Urine filtration membrane under a 4× objective, photographed by an automated digital microscope.
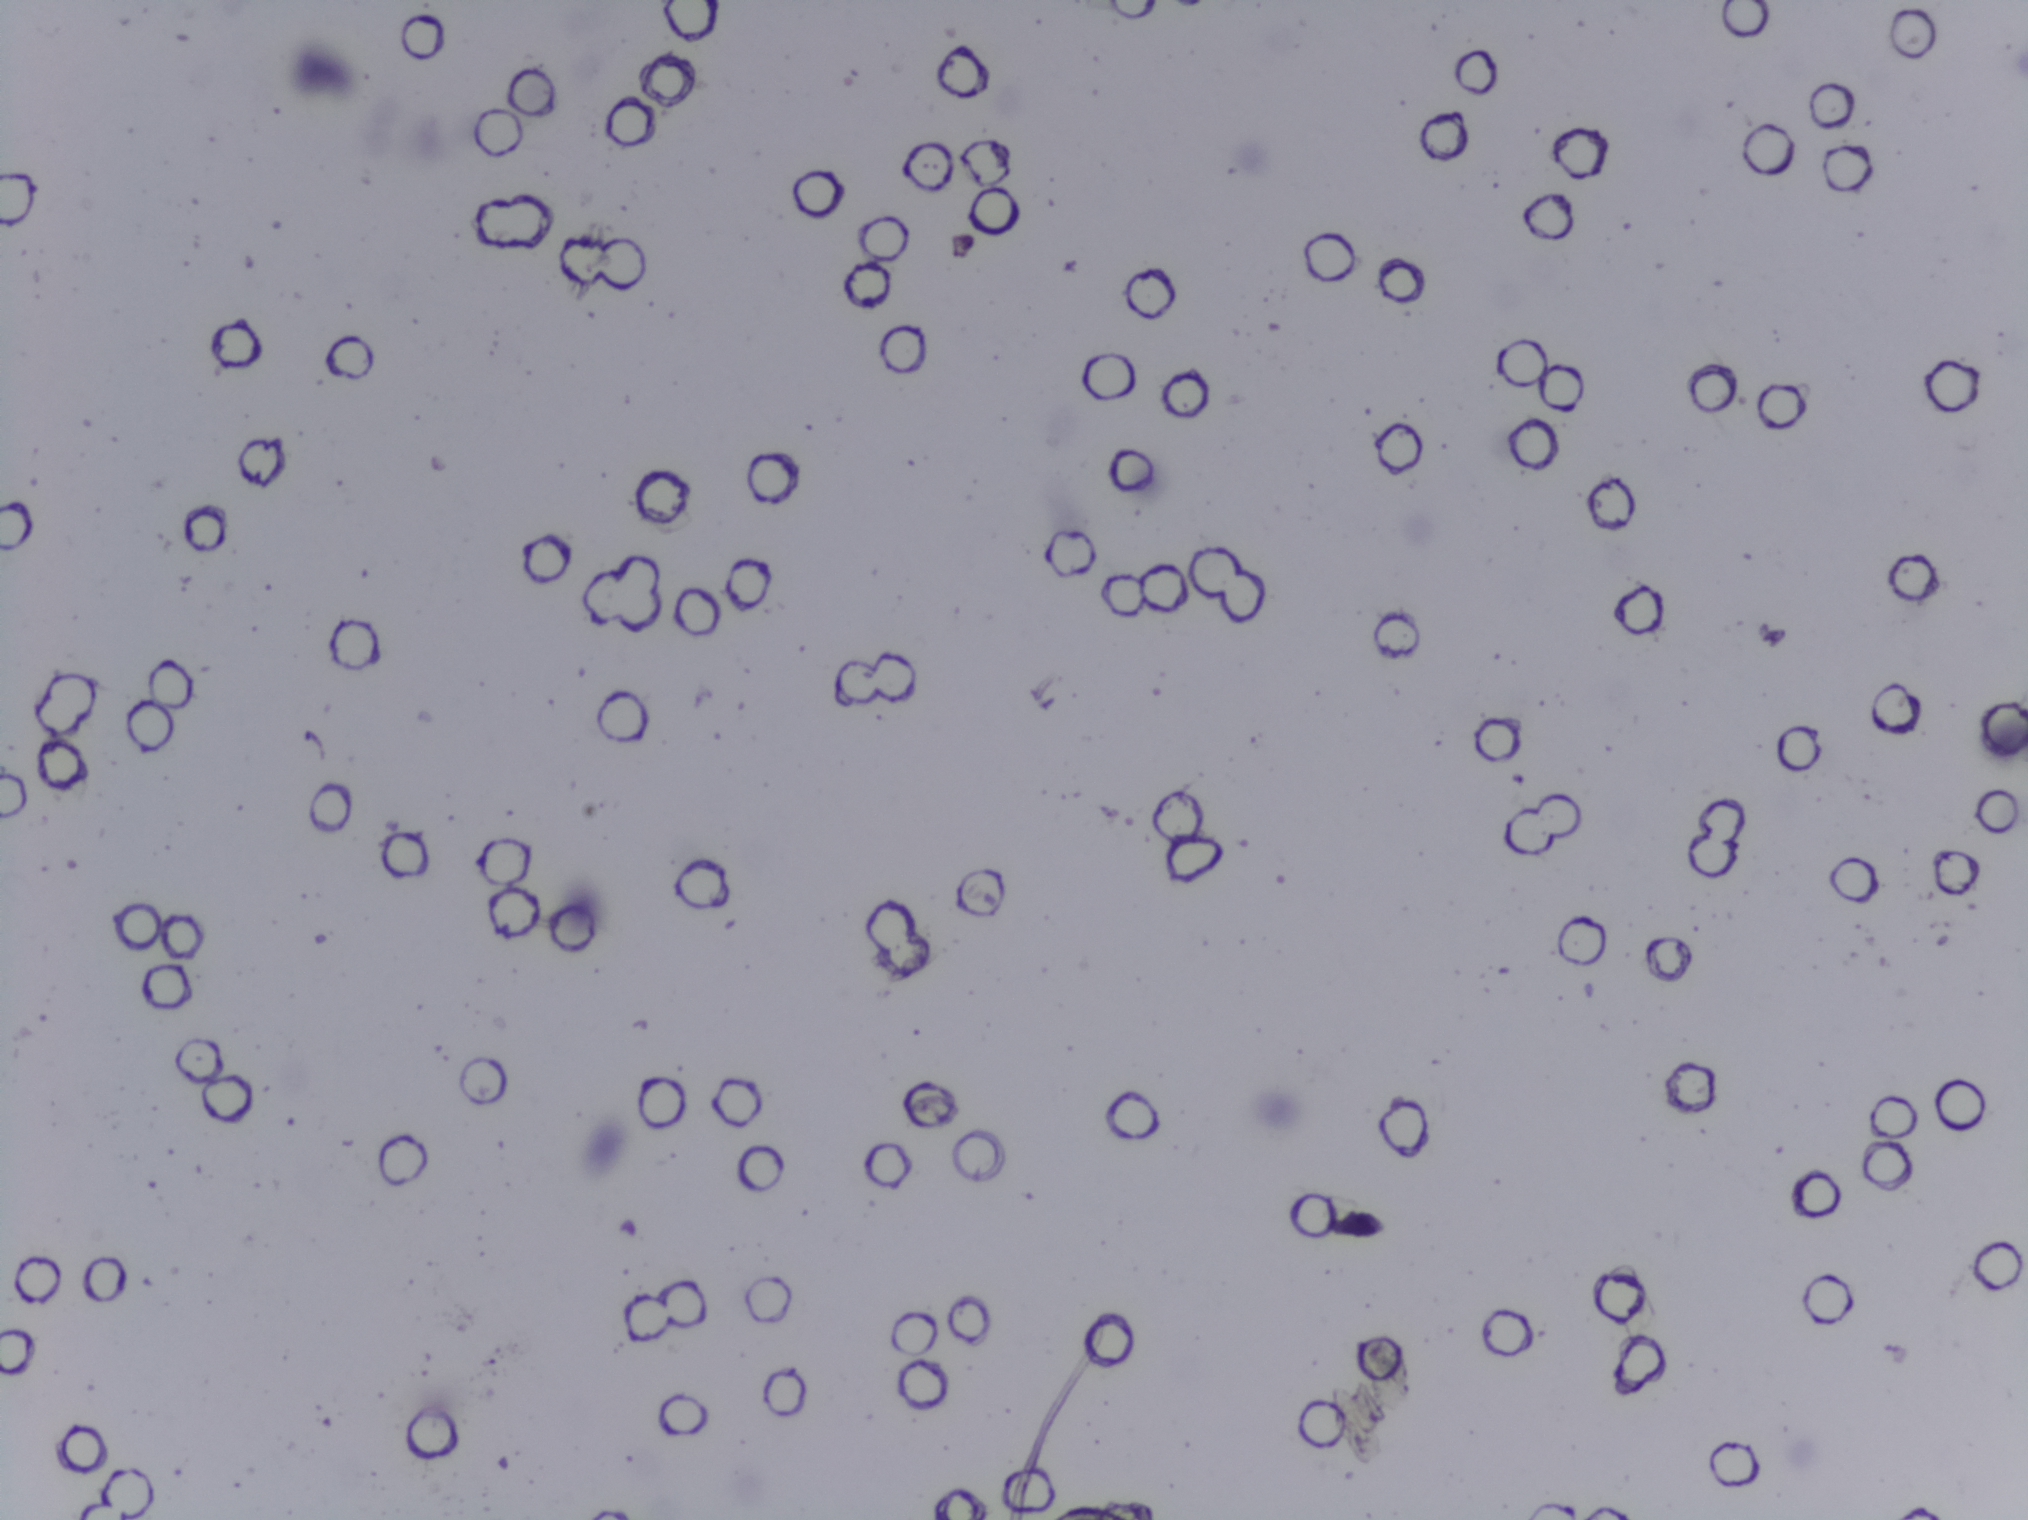
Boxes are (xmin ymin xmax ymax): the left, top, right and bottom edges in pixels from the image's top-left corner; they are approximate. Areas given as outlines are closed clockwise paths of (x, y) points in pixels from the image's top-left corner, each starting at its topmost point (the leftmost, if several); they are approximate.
The expert annotation outlines no Schistosoma egg in this image.